Photomicrograph of a urine filtration membrane, 4× objective.
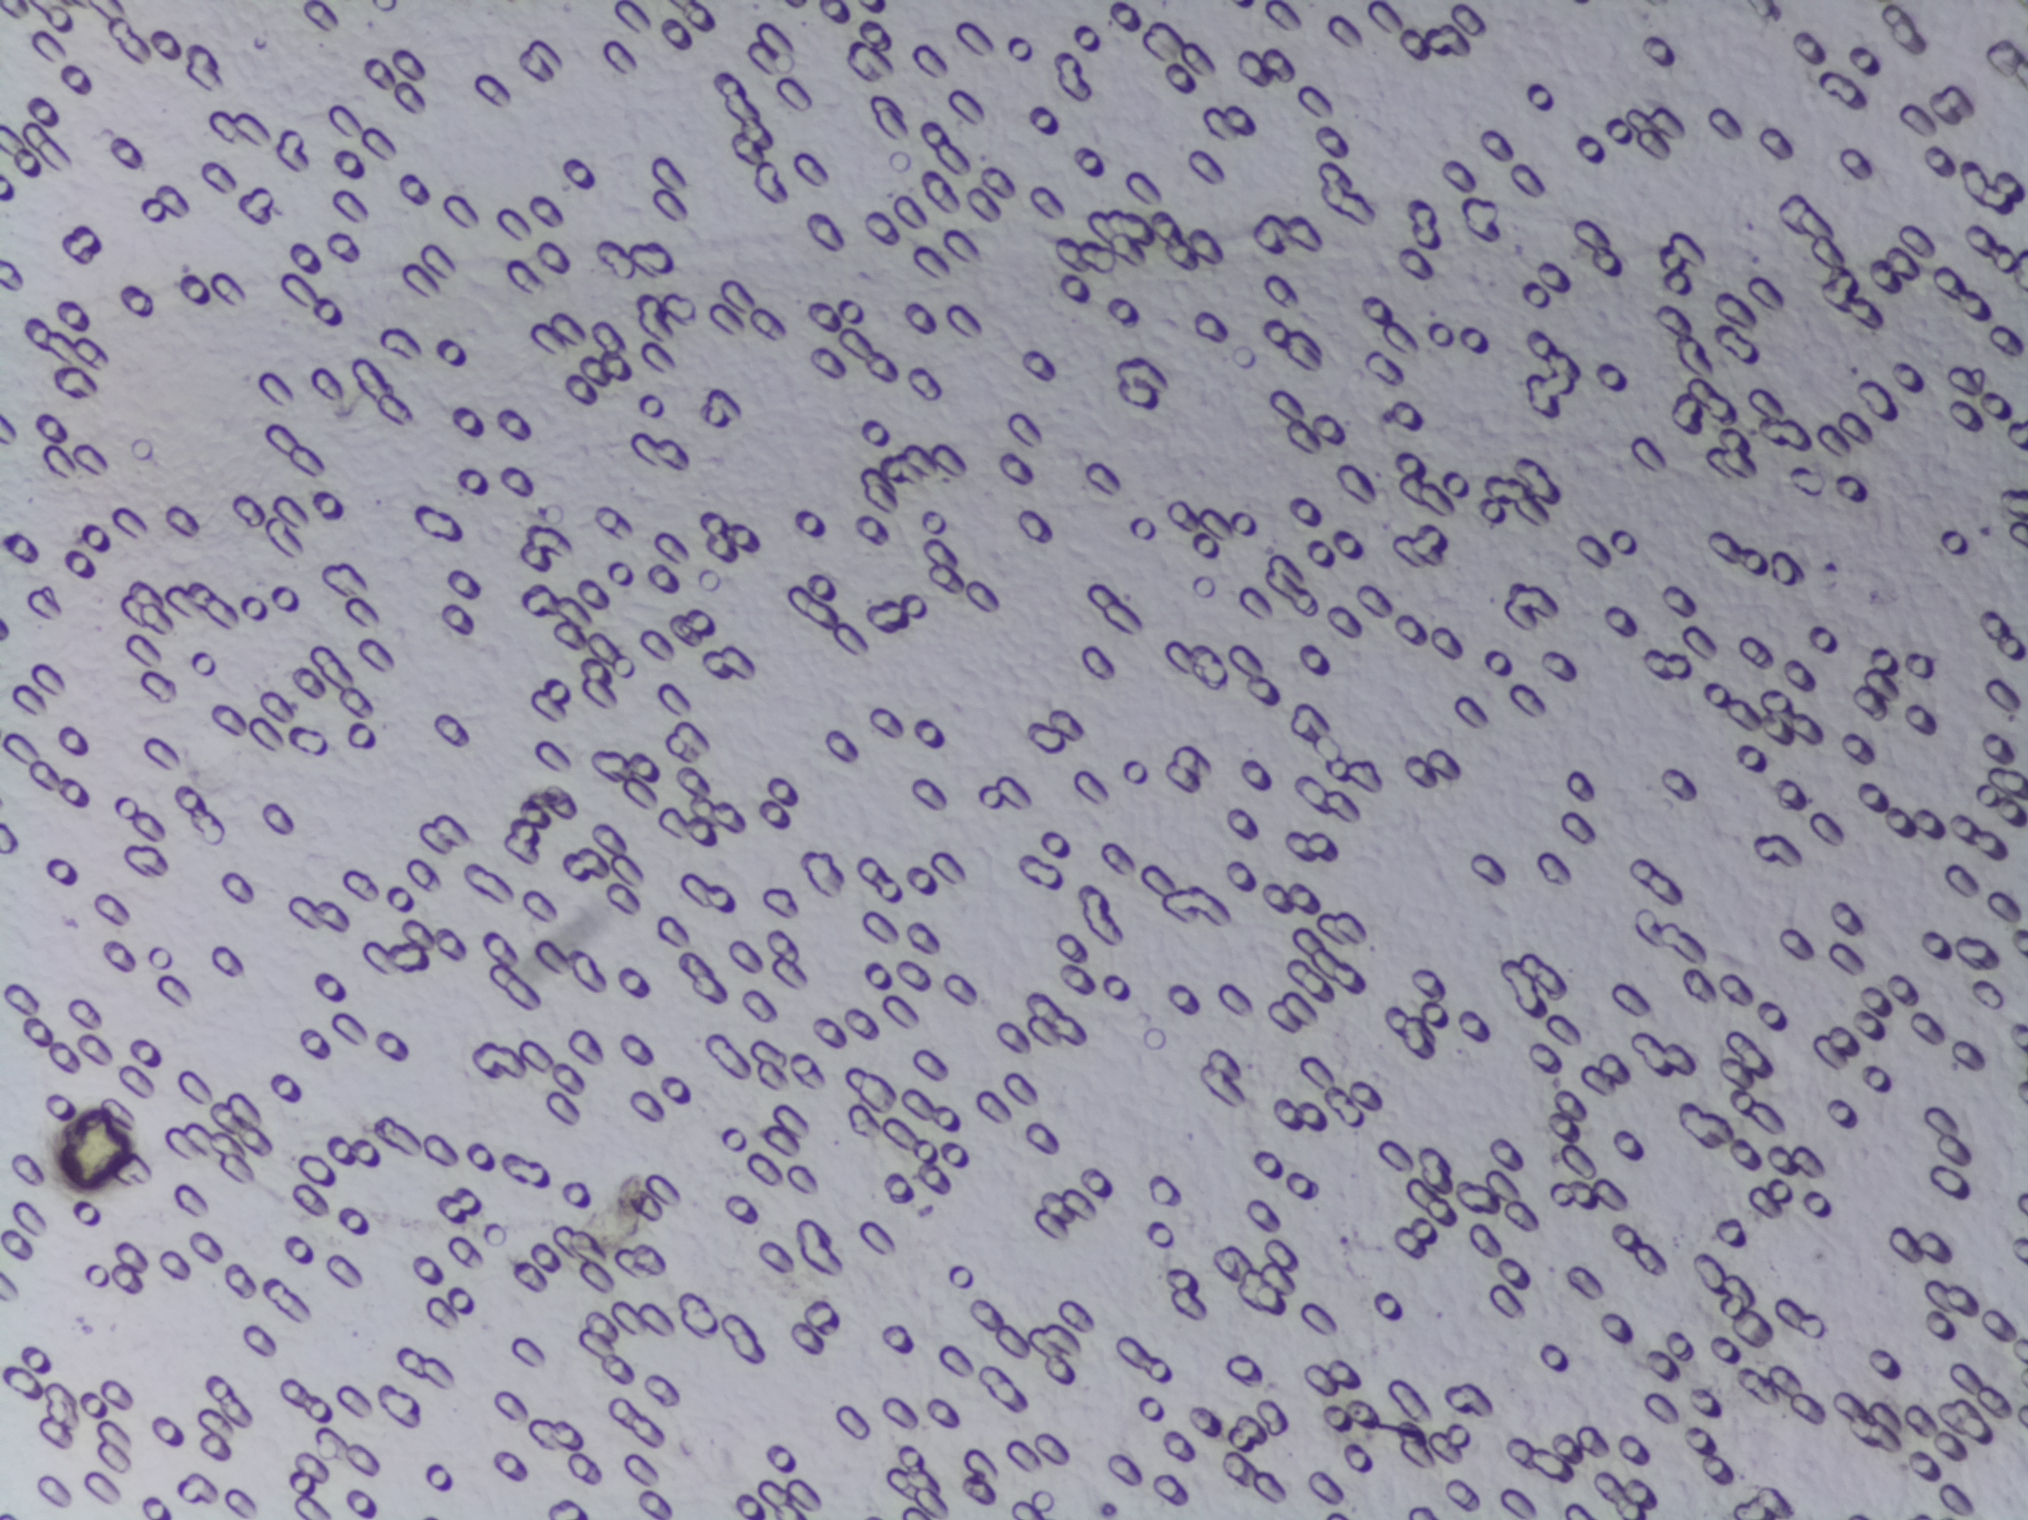
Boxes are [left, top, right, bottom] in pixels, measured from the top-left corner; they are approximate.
The expert annotation marks no Schistosoma egg in this field of view.